Microscope photograph (4× objective) of a membrane that a urine sample was filtered through. Field of view: about 1.5 mm wide and 1.1 mm high.
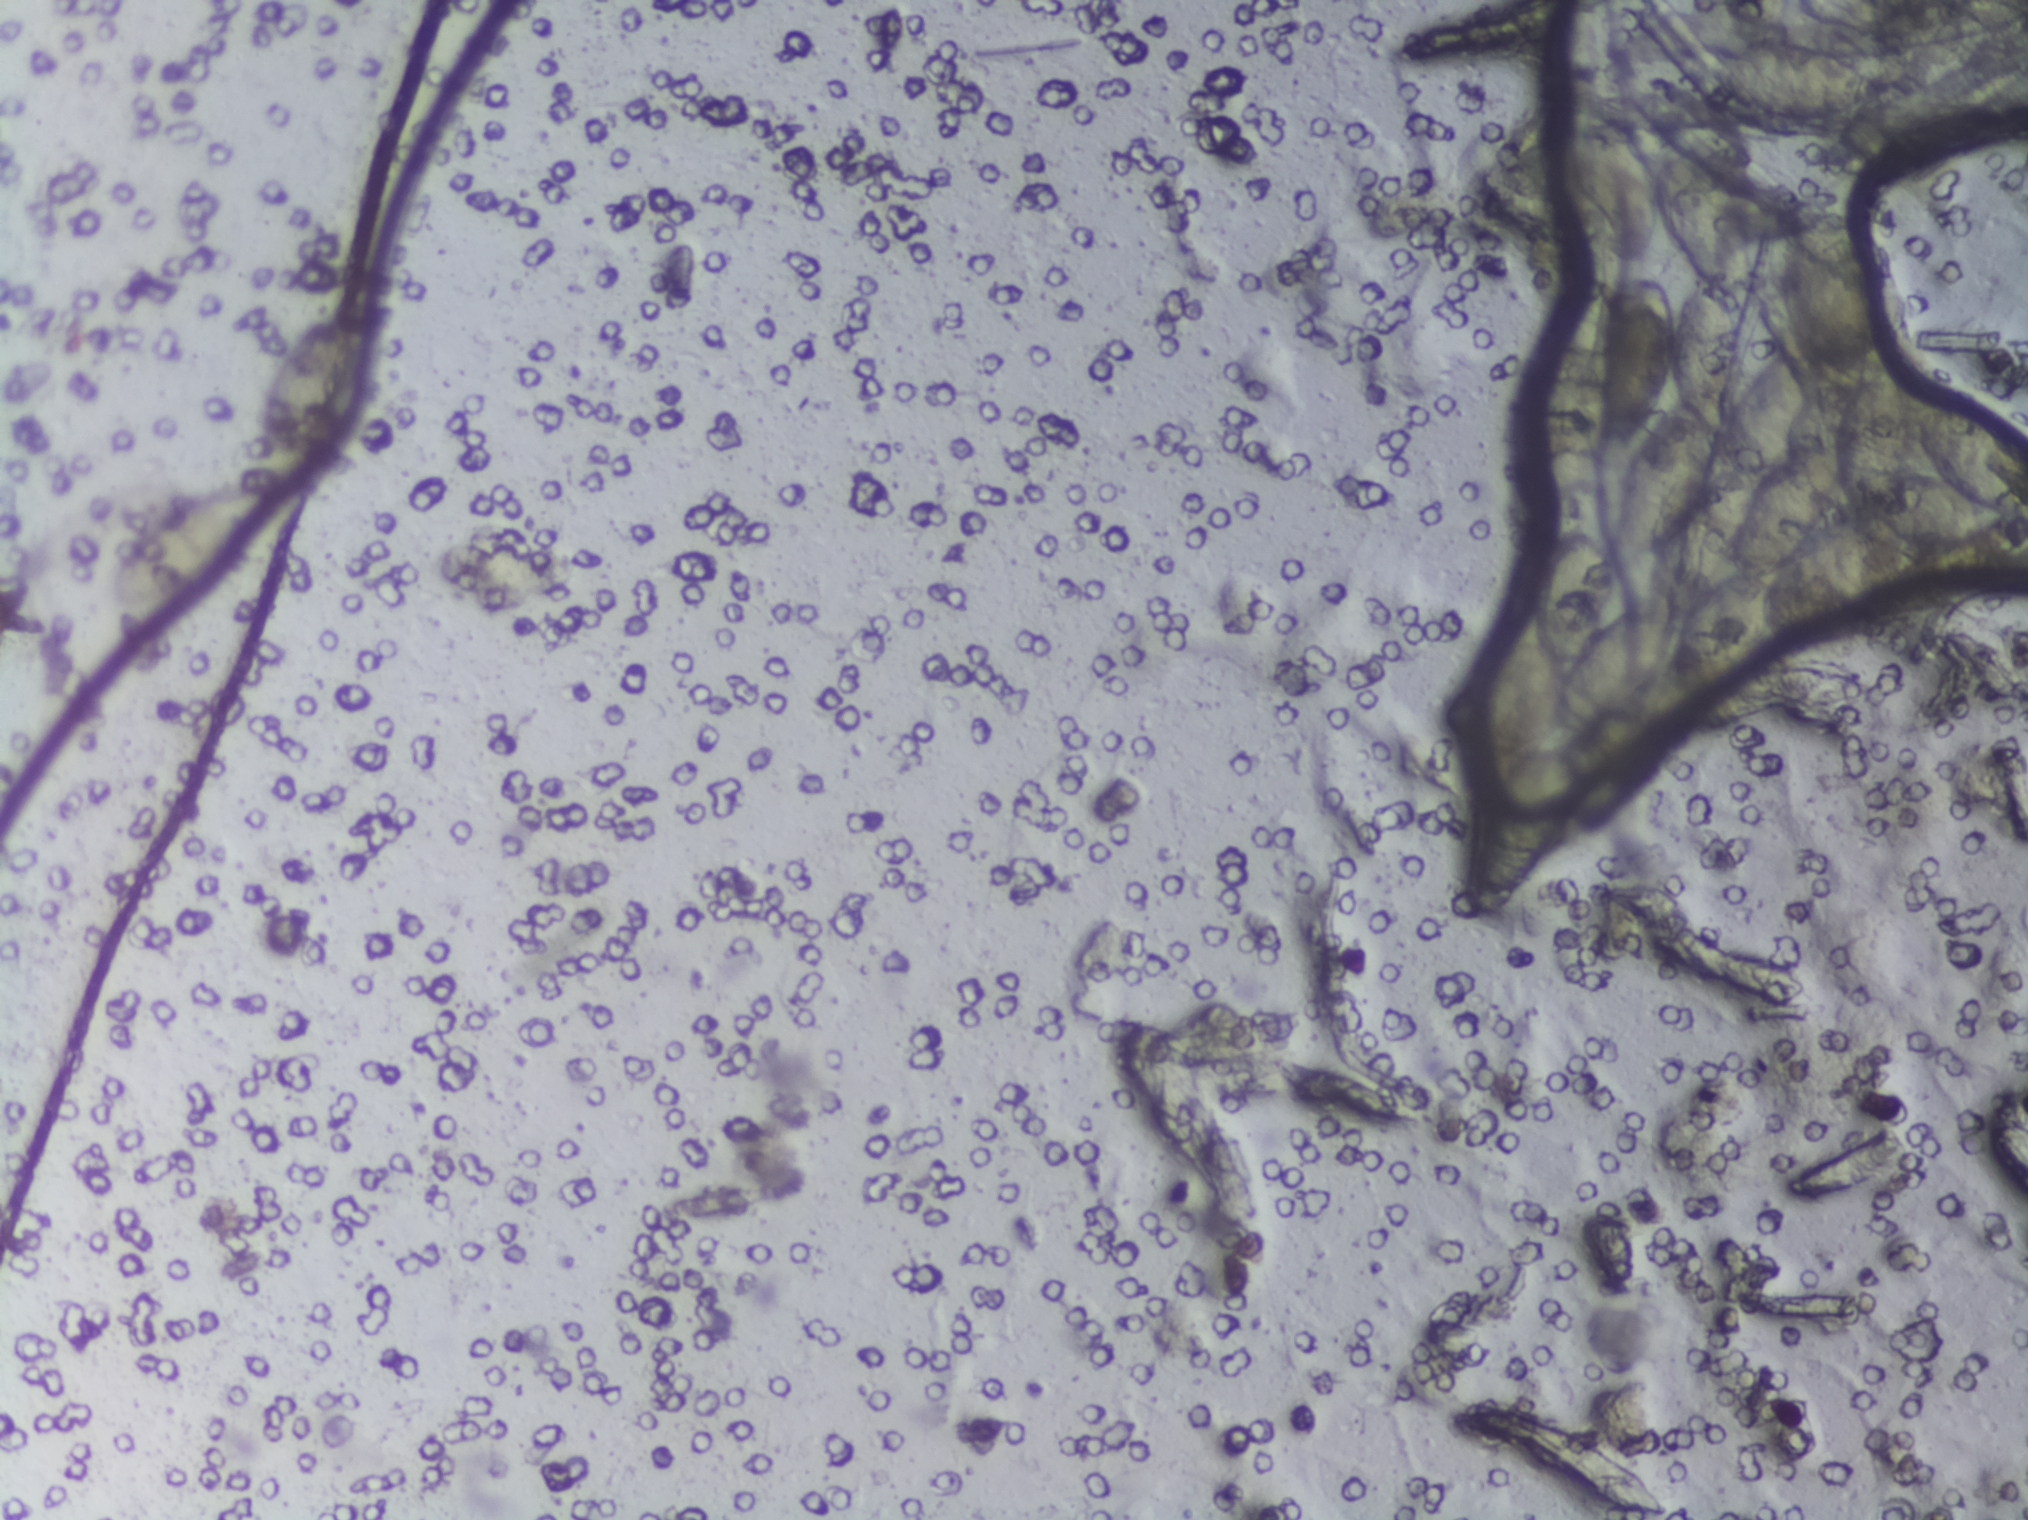
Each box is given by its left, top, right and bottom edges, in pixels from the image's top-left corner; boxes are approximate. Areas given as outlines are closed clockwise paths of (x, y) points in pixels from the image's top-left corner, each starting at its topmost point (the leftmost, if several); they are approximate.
Schistosoma eggs are outlined in four areas of this image, listed from left to right: box (left=103, top=483, right=281, bottom=606); box (left=259, top=301, right=374, bottom=455); outline (1568, 81), (1600, 94), (1624, 119), (1648, 164), (1666, 144), (1688, 143), (1729, 181), (1755, 253), (1754, 294), (1737, 314), (1744, 346), (1739, 394), (1763, 361), (1799, 336), (1782, 292), (1790, 238), (1781, 213), (1790, 203), (1812, 203), (1876, 224), (1872, 298), (1887, 333), (1887, 352), (1911, 377), (1909, 470), (1934, 472), (1913, 422), (1914, 391), (1958, 398), (2012, 439), (2009, 446), (2027, 483), (2027, 581), (1917, 579), (1903, 598), (1862, 622), (1789, 638), (1704, 683), (1671, 724), (1656, 732), (1652, 763), (1624, 804), (1581, 830), (1562, 824), (1547, 858), (1514, 894), (1485, 903), (1466, 891), (1474, 816), (1492, 773), (1512, 755), (1473, 756), (1456, 747), (1440, 723), (1440, 704), (1476, 661), (1527, 616), (1537, 616), (1534, 568), (1555, 534), (1543, 504), (1534, 409), (1547, 396), (1545, 353), (1564, 312), (1574, 254), (1587, 233), (1568, 199), (1523, 202), (1480, 179), (1497, 159), (1563, 134) (eggs clustered together; reaching the right edge of the frame); box (left=1700, top=37, right=1878, bottom=121). A single outlined area may contain several eggs.